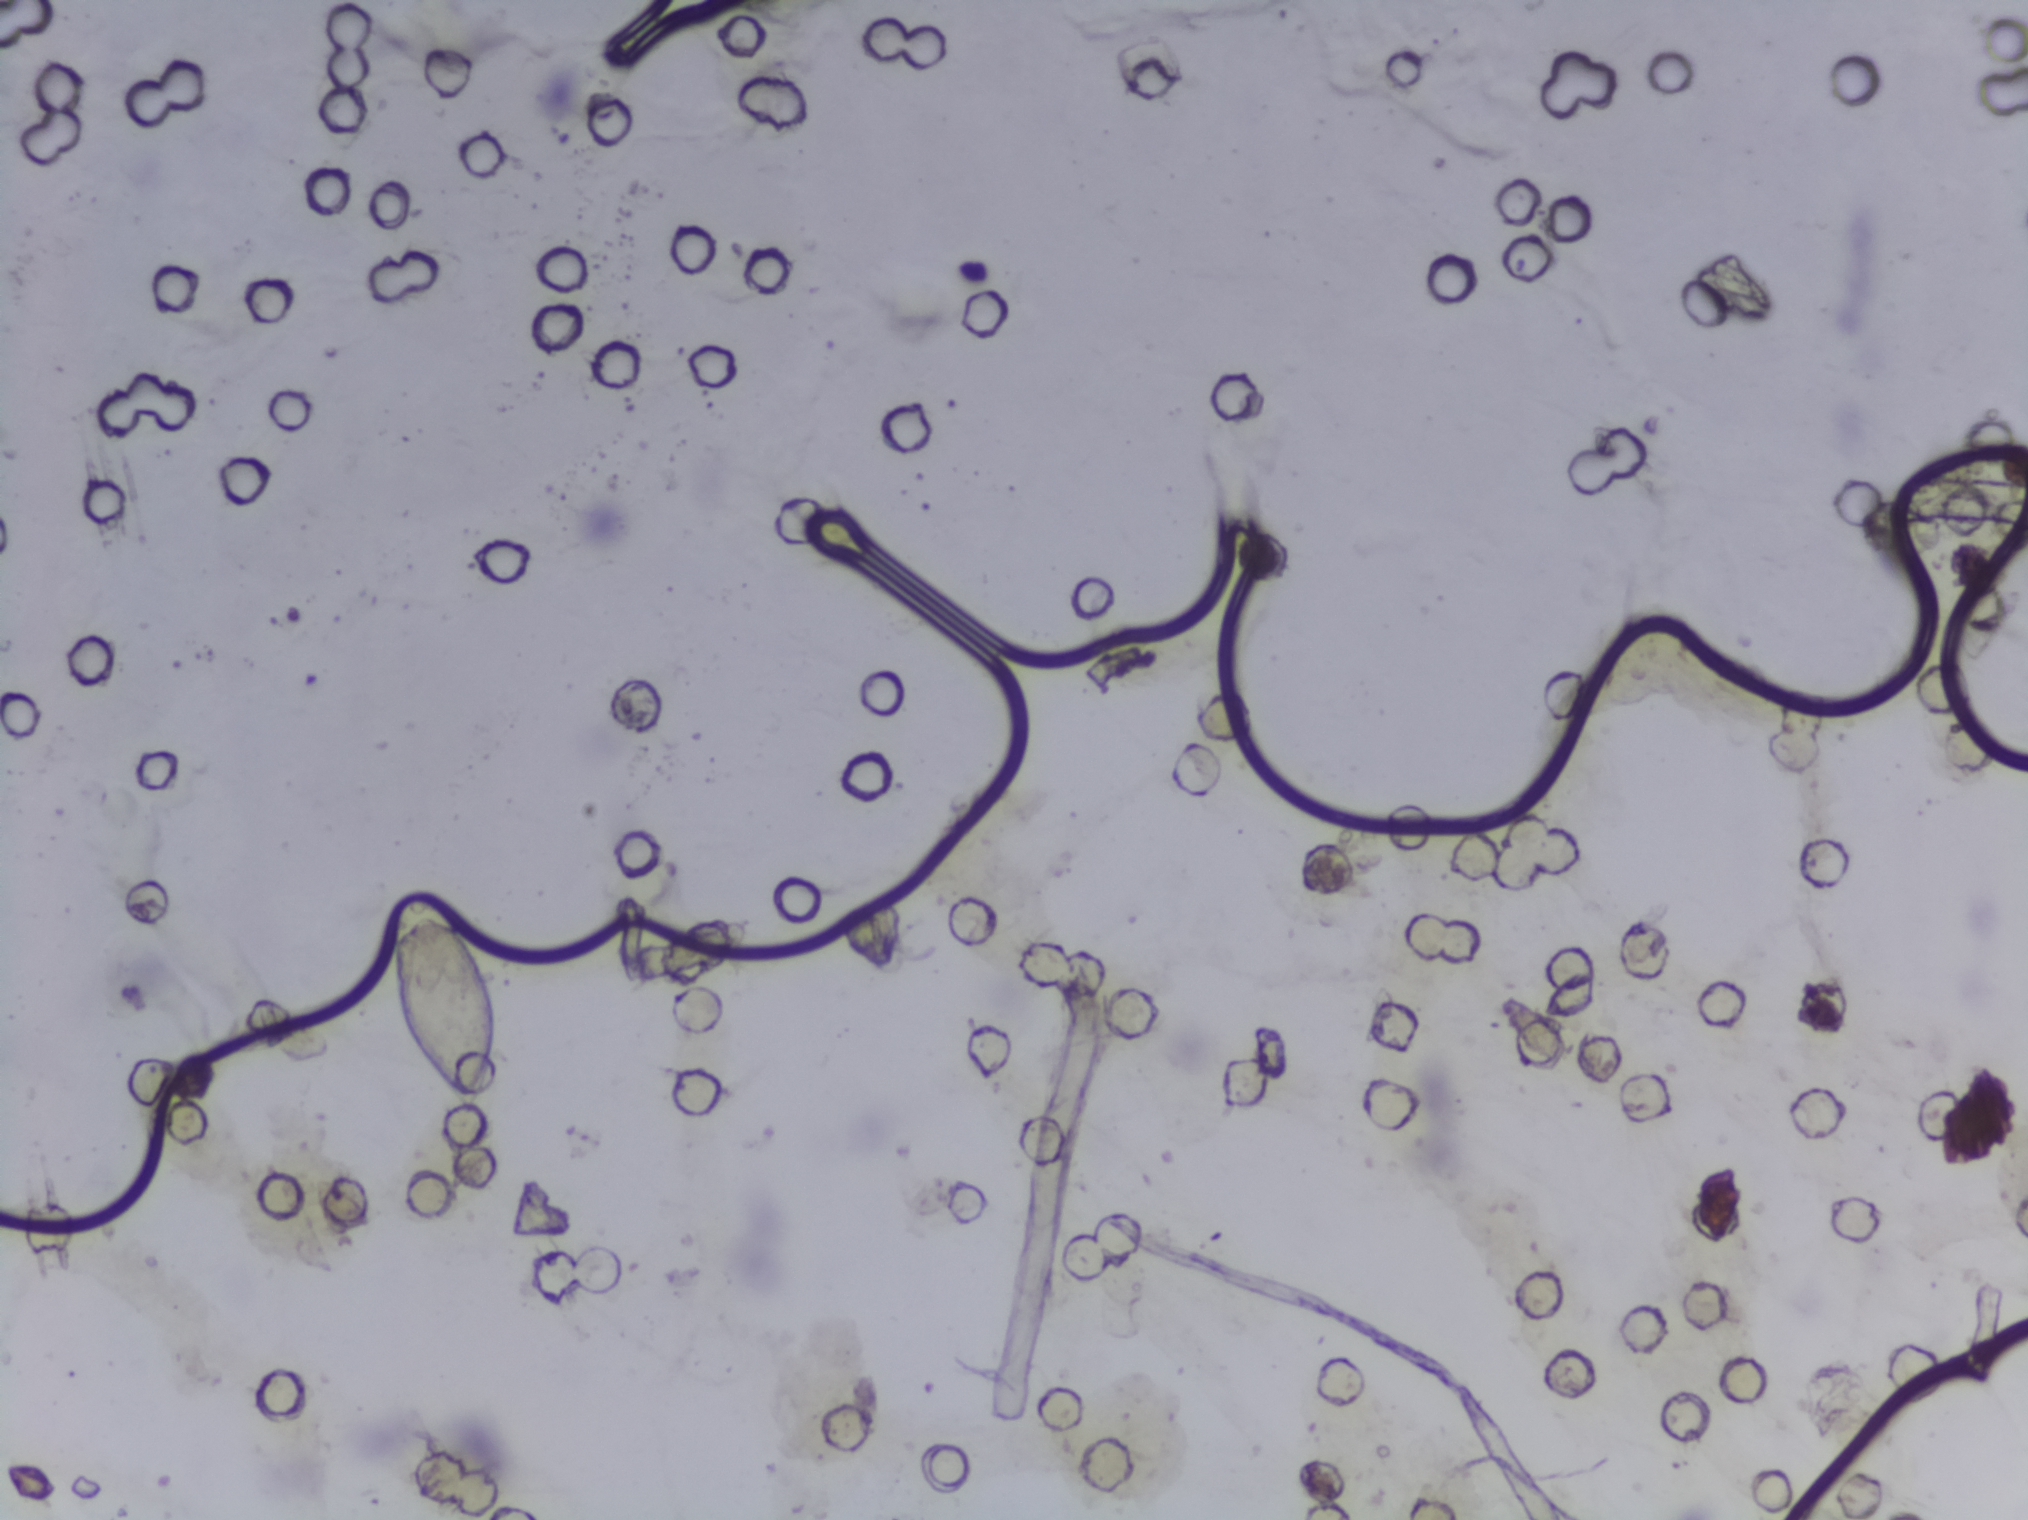
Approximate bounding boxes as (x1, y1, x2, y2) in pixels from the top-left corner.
Schistosoma eggs are outlined in one area of this image: (390, 889, 501, 1112). Marked pixels, not the box around them: about 0.6% of the image. A single outlined area may contain several eggs.
Urine filtration membrane under a 4× objective, photographed by an automated digital microscope.